Photomicrograph of a urine filtration membrane, 4× objective.
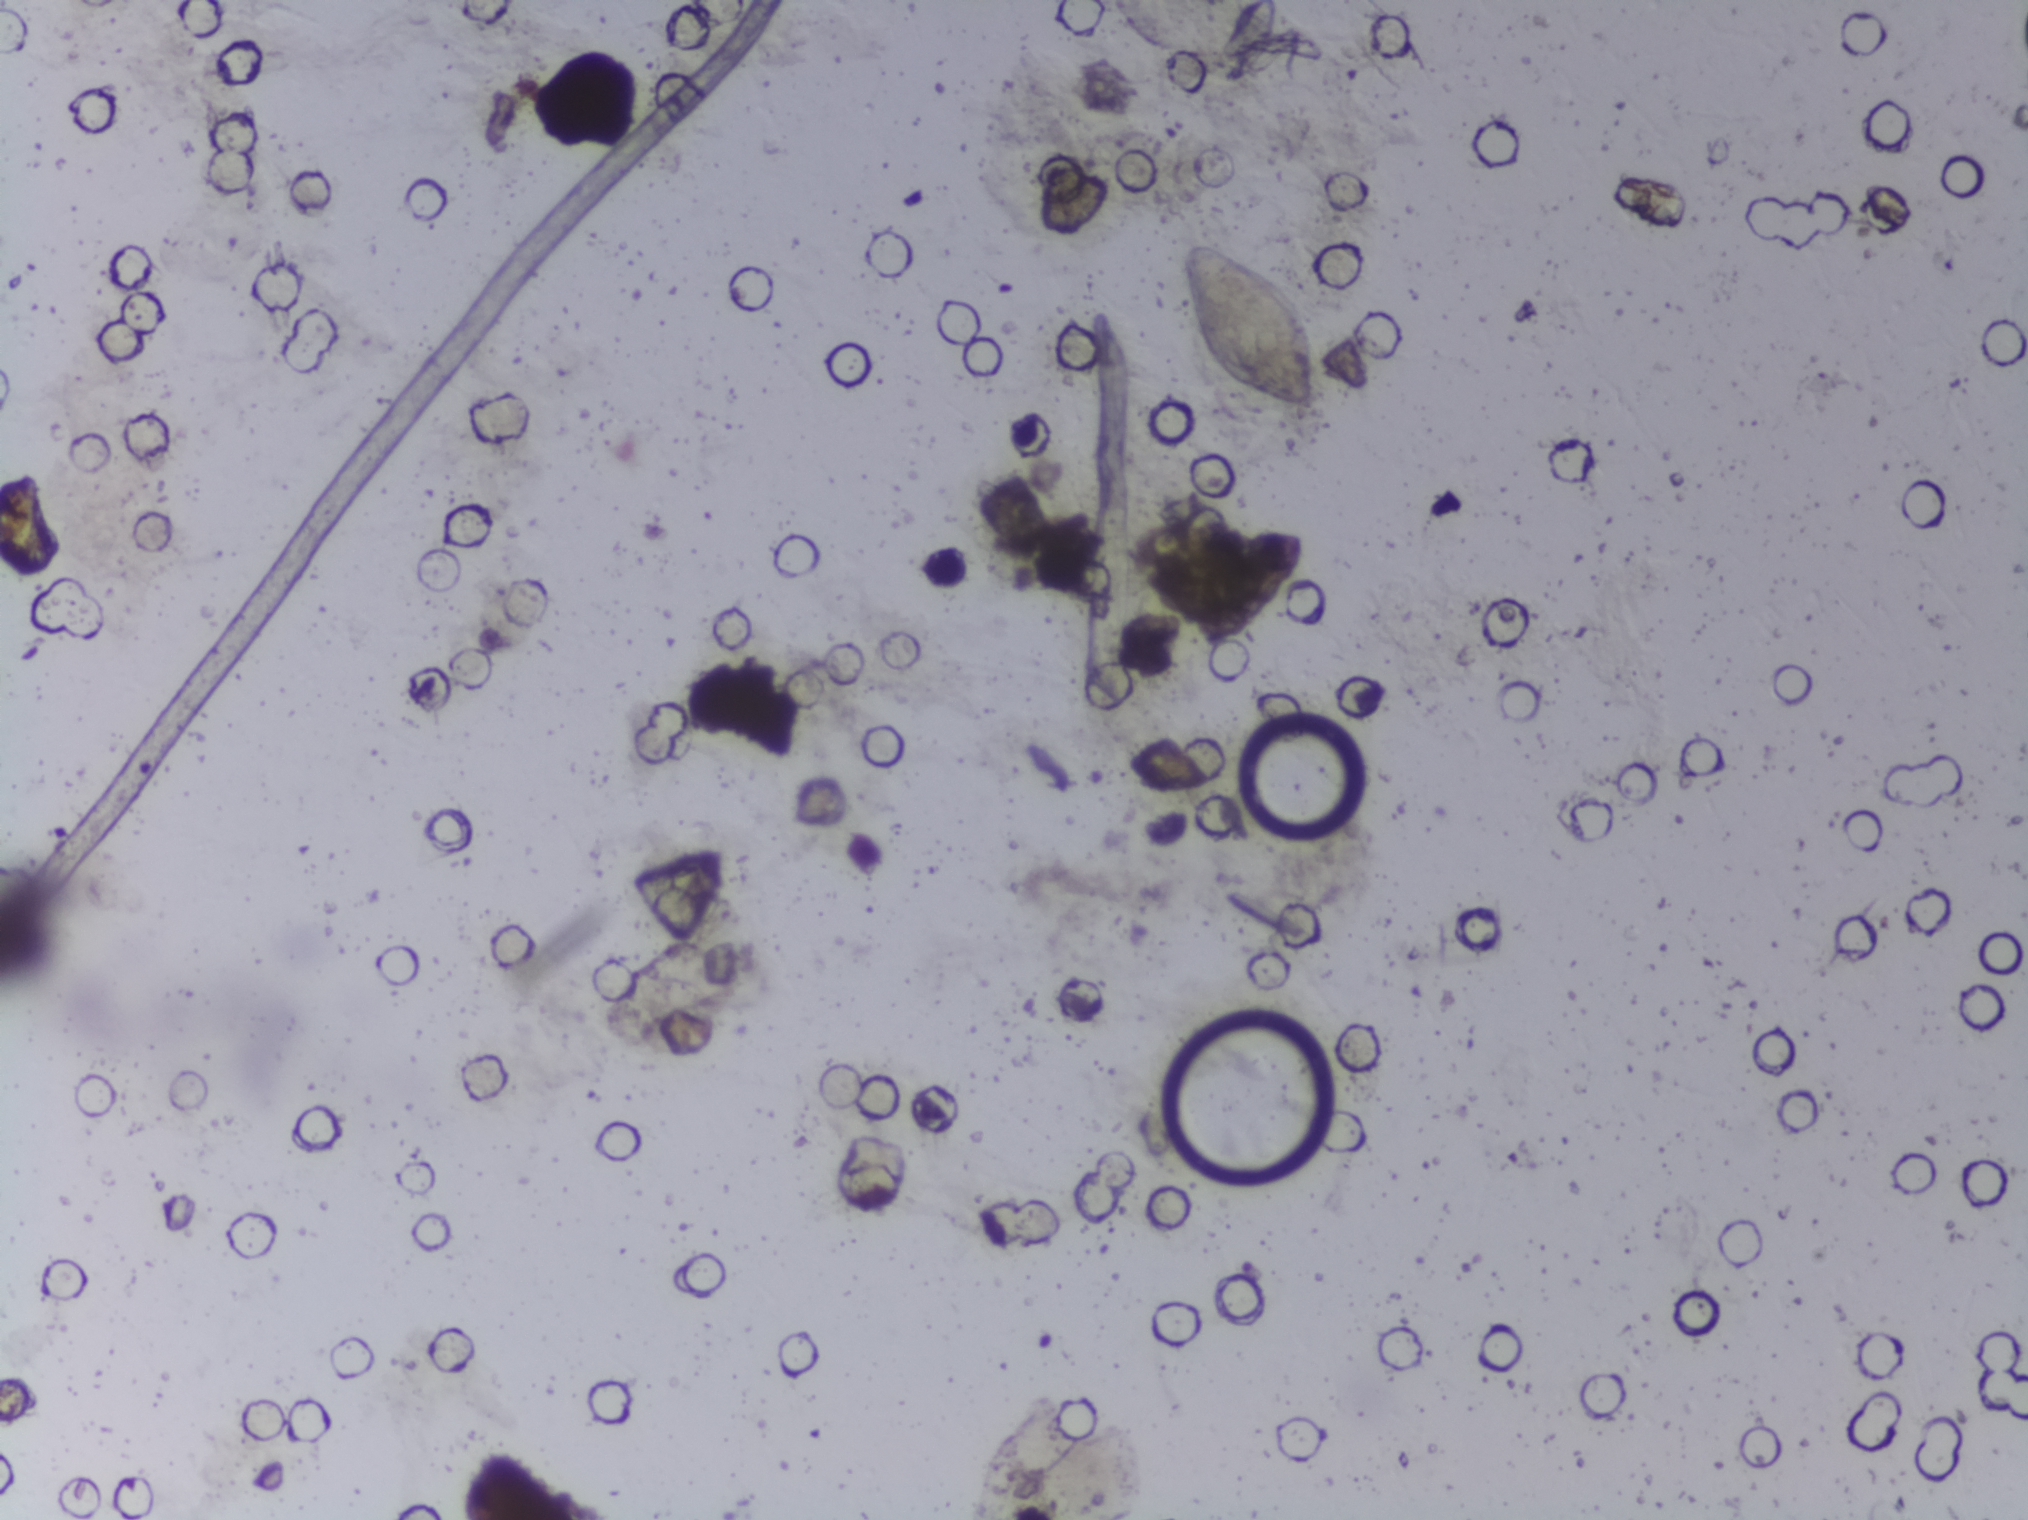
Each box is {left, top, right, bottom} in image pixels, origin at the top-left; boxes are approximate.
Outlined Schistosoma egg areas:
1. {1172, 240, 1325, 415}
A single outlined area may contain several eggs. Any one outlined egg may, rarely, be S. mansoni rather than S. haematobium.